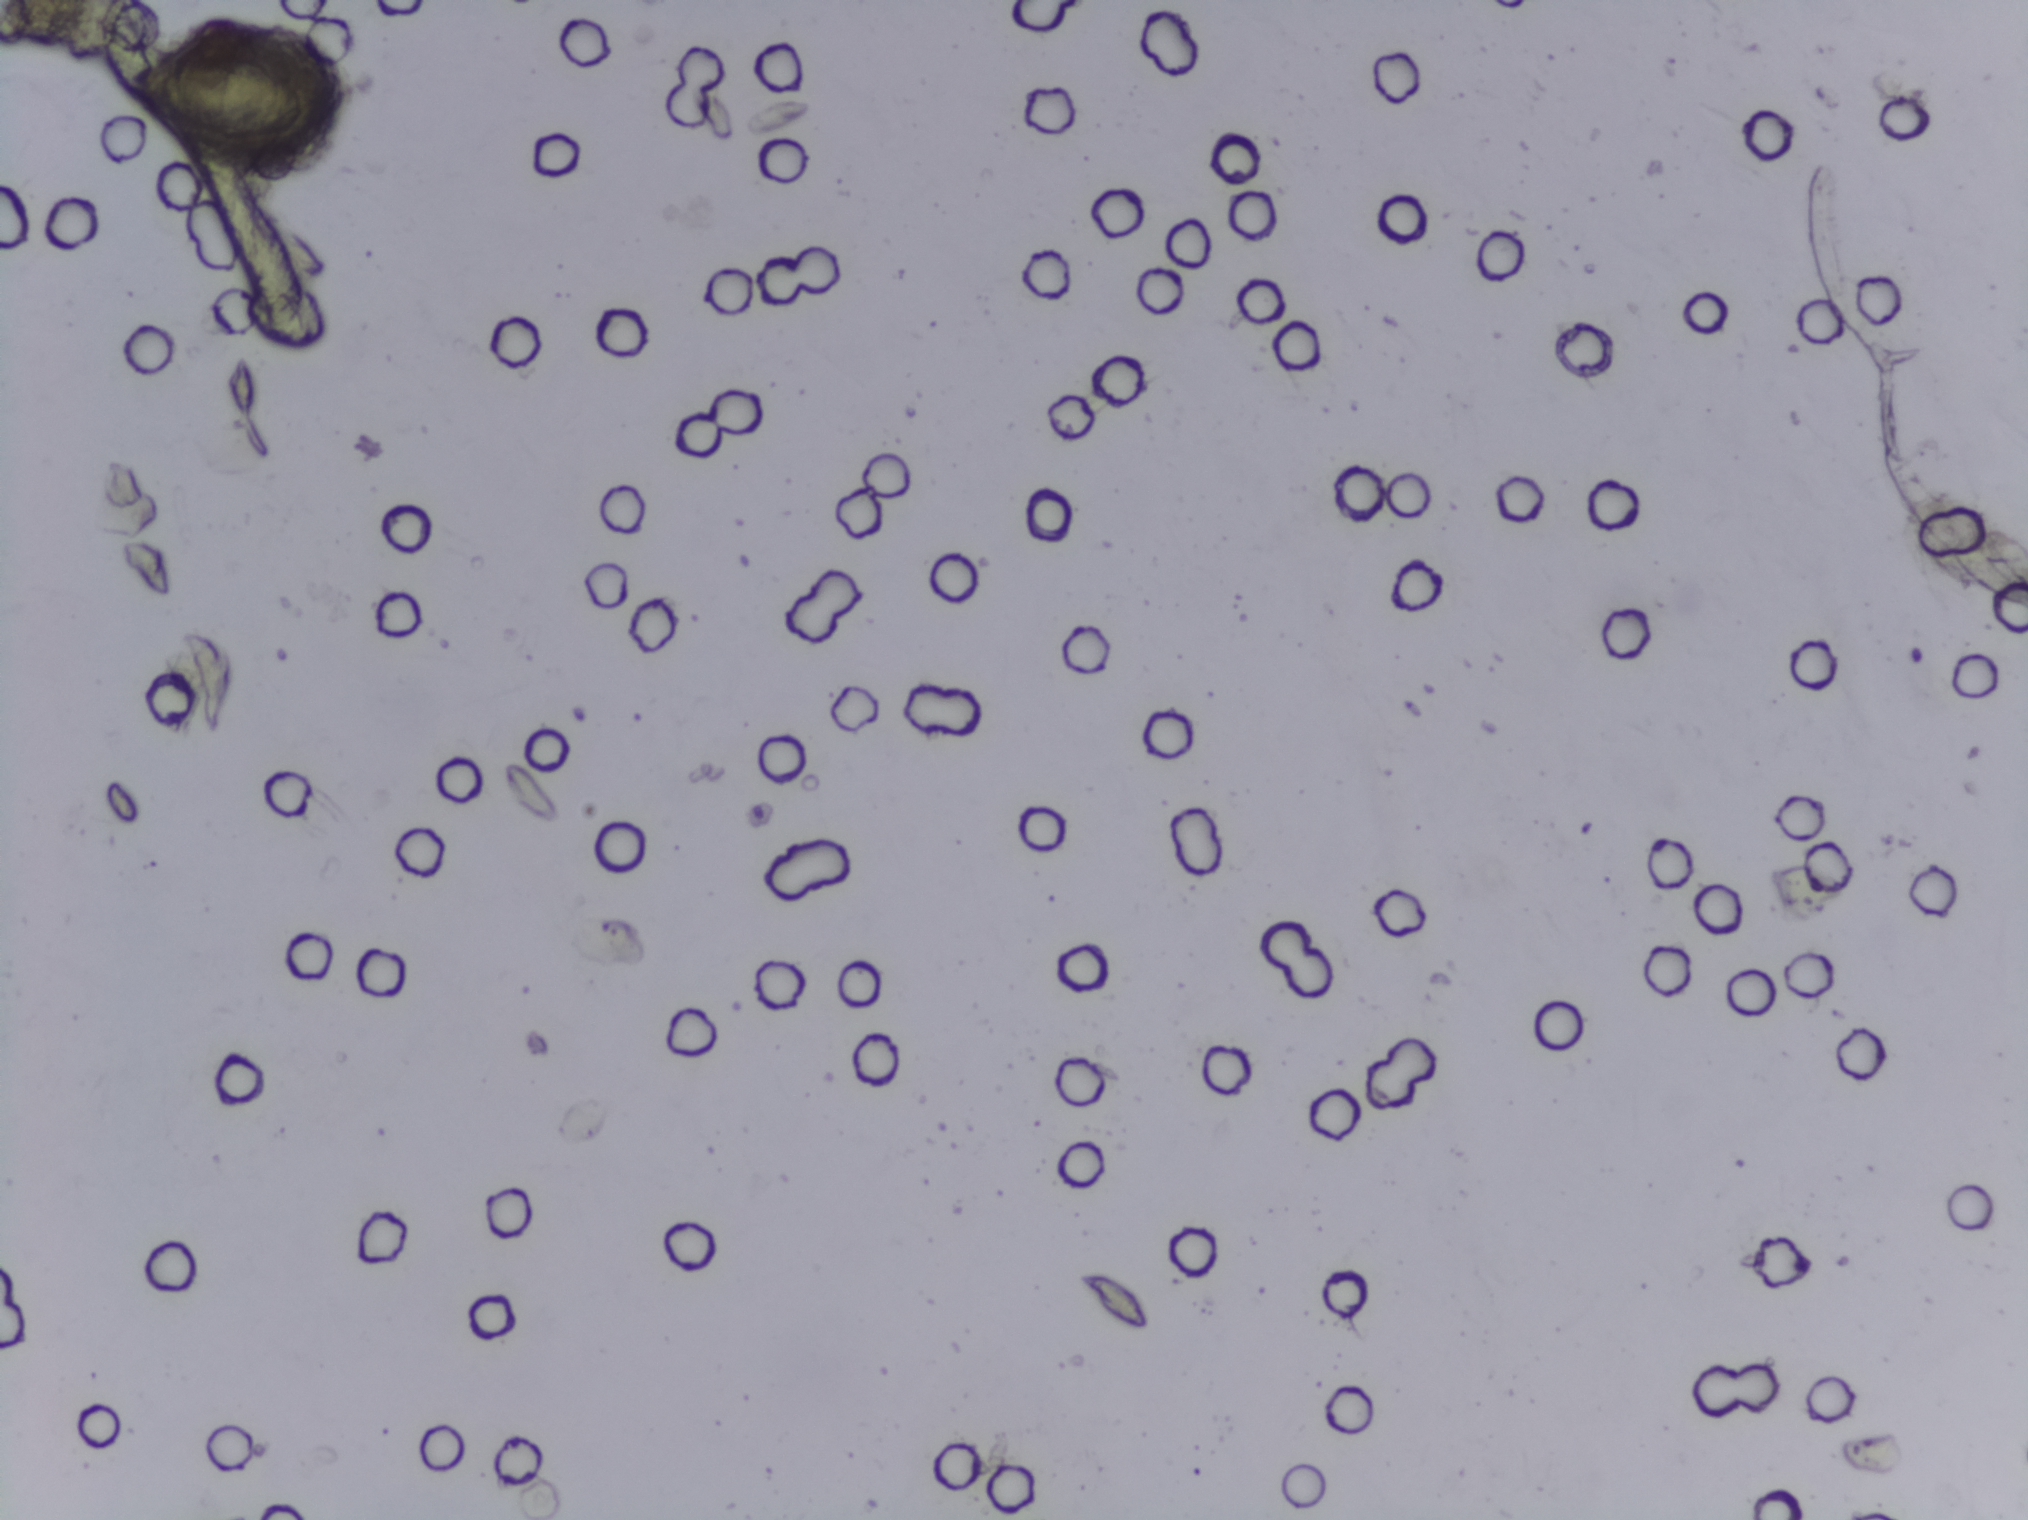
Photomicrograph of a urine filtration membrane, 4× objective.
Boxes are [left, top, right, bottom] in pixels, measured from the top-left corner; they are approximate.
Schistosoma eggs are outlined in one area of this image: [129, 55, 303, 139]. Marked pixels, not the box around them: about 0.4% of the image. A single outlined area may contain several eggs.